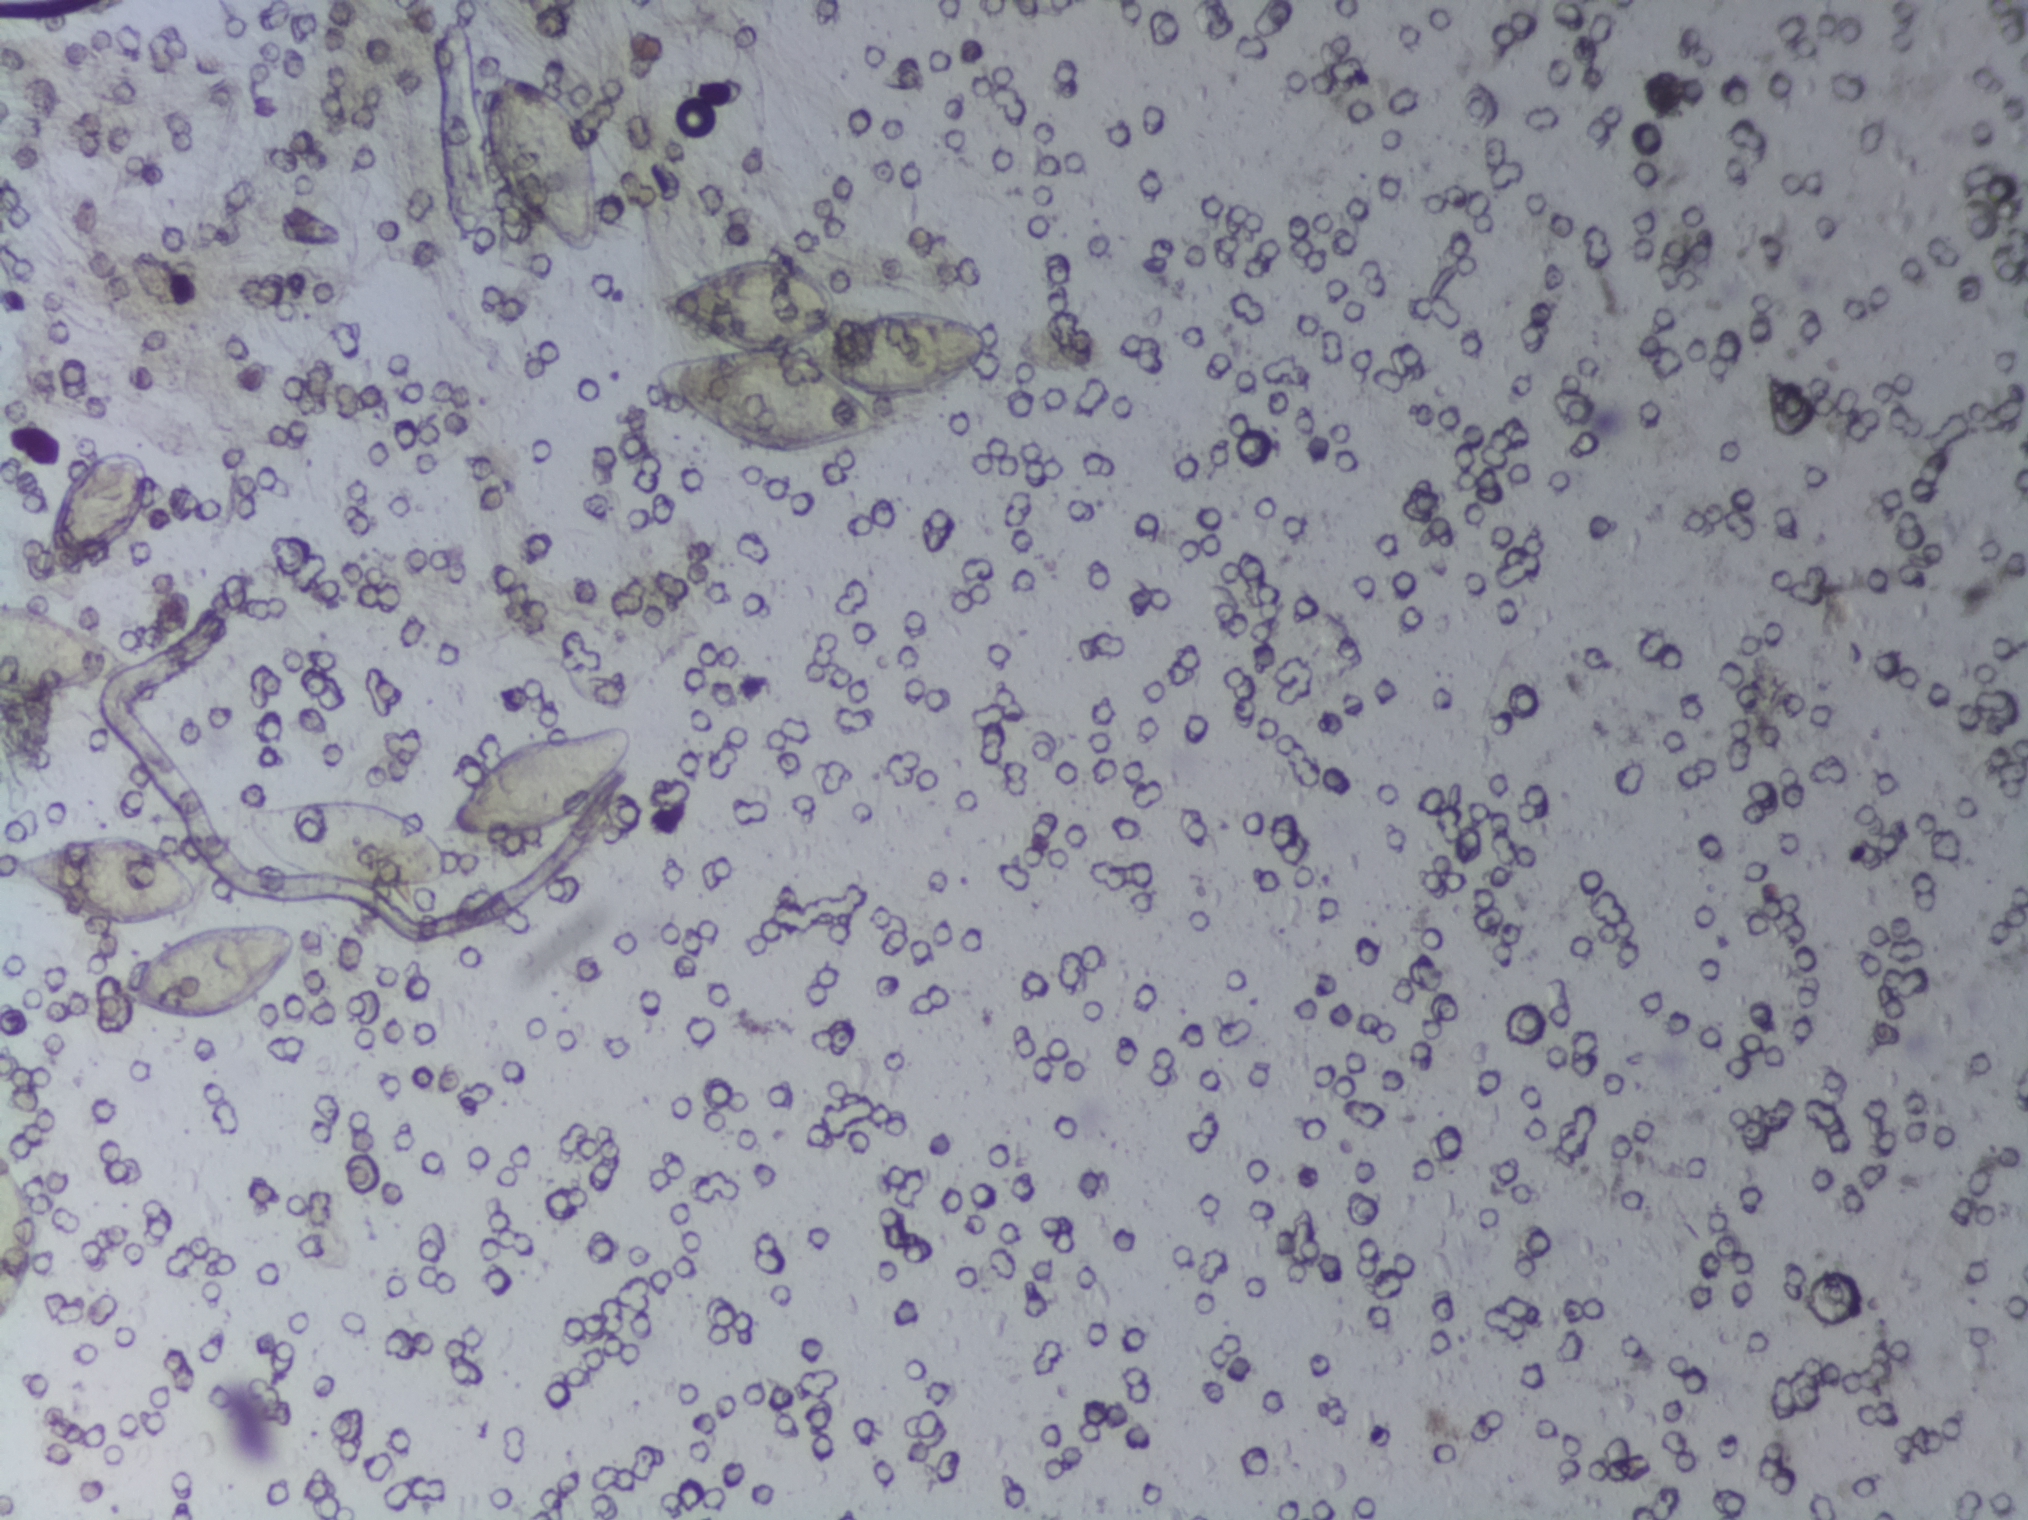
Urine filtration membrane under a 4× objective, photographed by an automated digital microscope.
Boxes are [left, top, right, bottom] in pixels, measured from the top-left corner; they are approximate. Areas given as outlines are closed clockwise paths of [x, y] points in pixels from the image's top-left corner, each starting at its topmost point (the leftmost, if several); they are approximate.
Schistosoma eggs, outlined areas: box [0, 603, 133, 693] (reaching the left edge of the frame); box [0, 1149, 37, 1325] (reaching the left edge of the frame); box [7, 833, 202, 929]; box [33, 450, 151, 584]; box [108, 923, 295, 1019]; outline [599, 724], [629, 727], [635, 745], [619, 781], [590, 814], [559, 833], [527, 841], [439, 837], [454, 856], [454, 869], [436, 885], [366, 891], [285, 875], [265, 859], [237, 815], [262, 796], [346, 790], [404, 804], [438, 838], [439, 813], [489, 751], [527, 732]; box [485, 66, 598, 255]; box [652, 256, 988, 453]. A single outlined area may contain several eggs.